Photograph from an automated digital microscope: urine filter membrane, 4× objective.
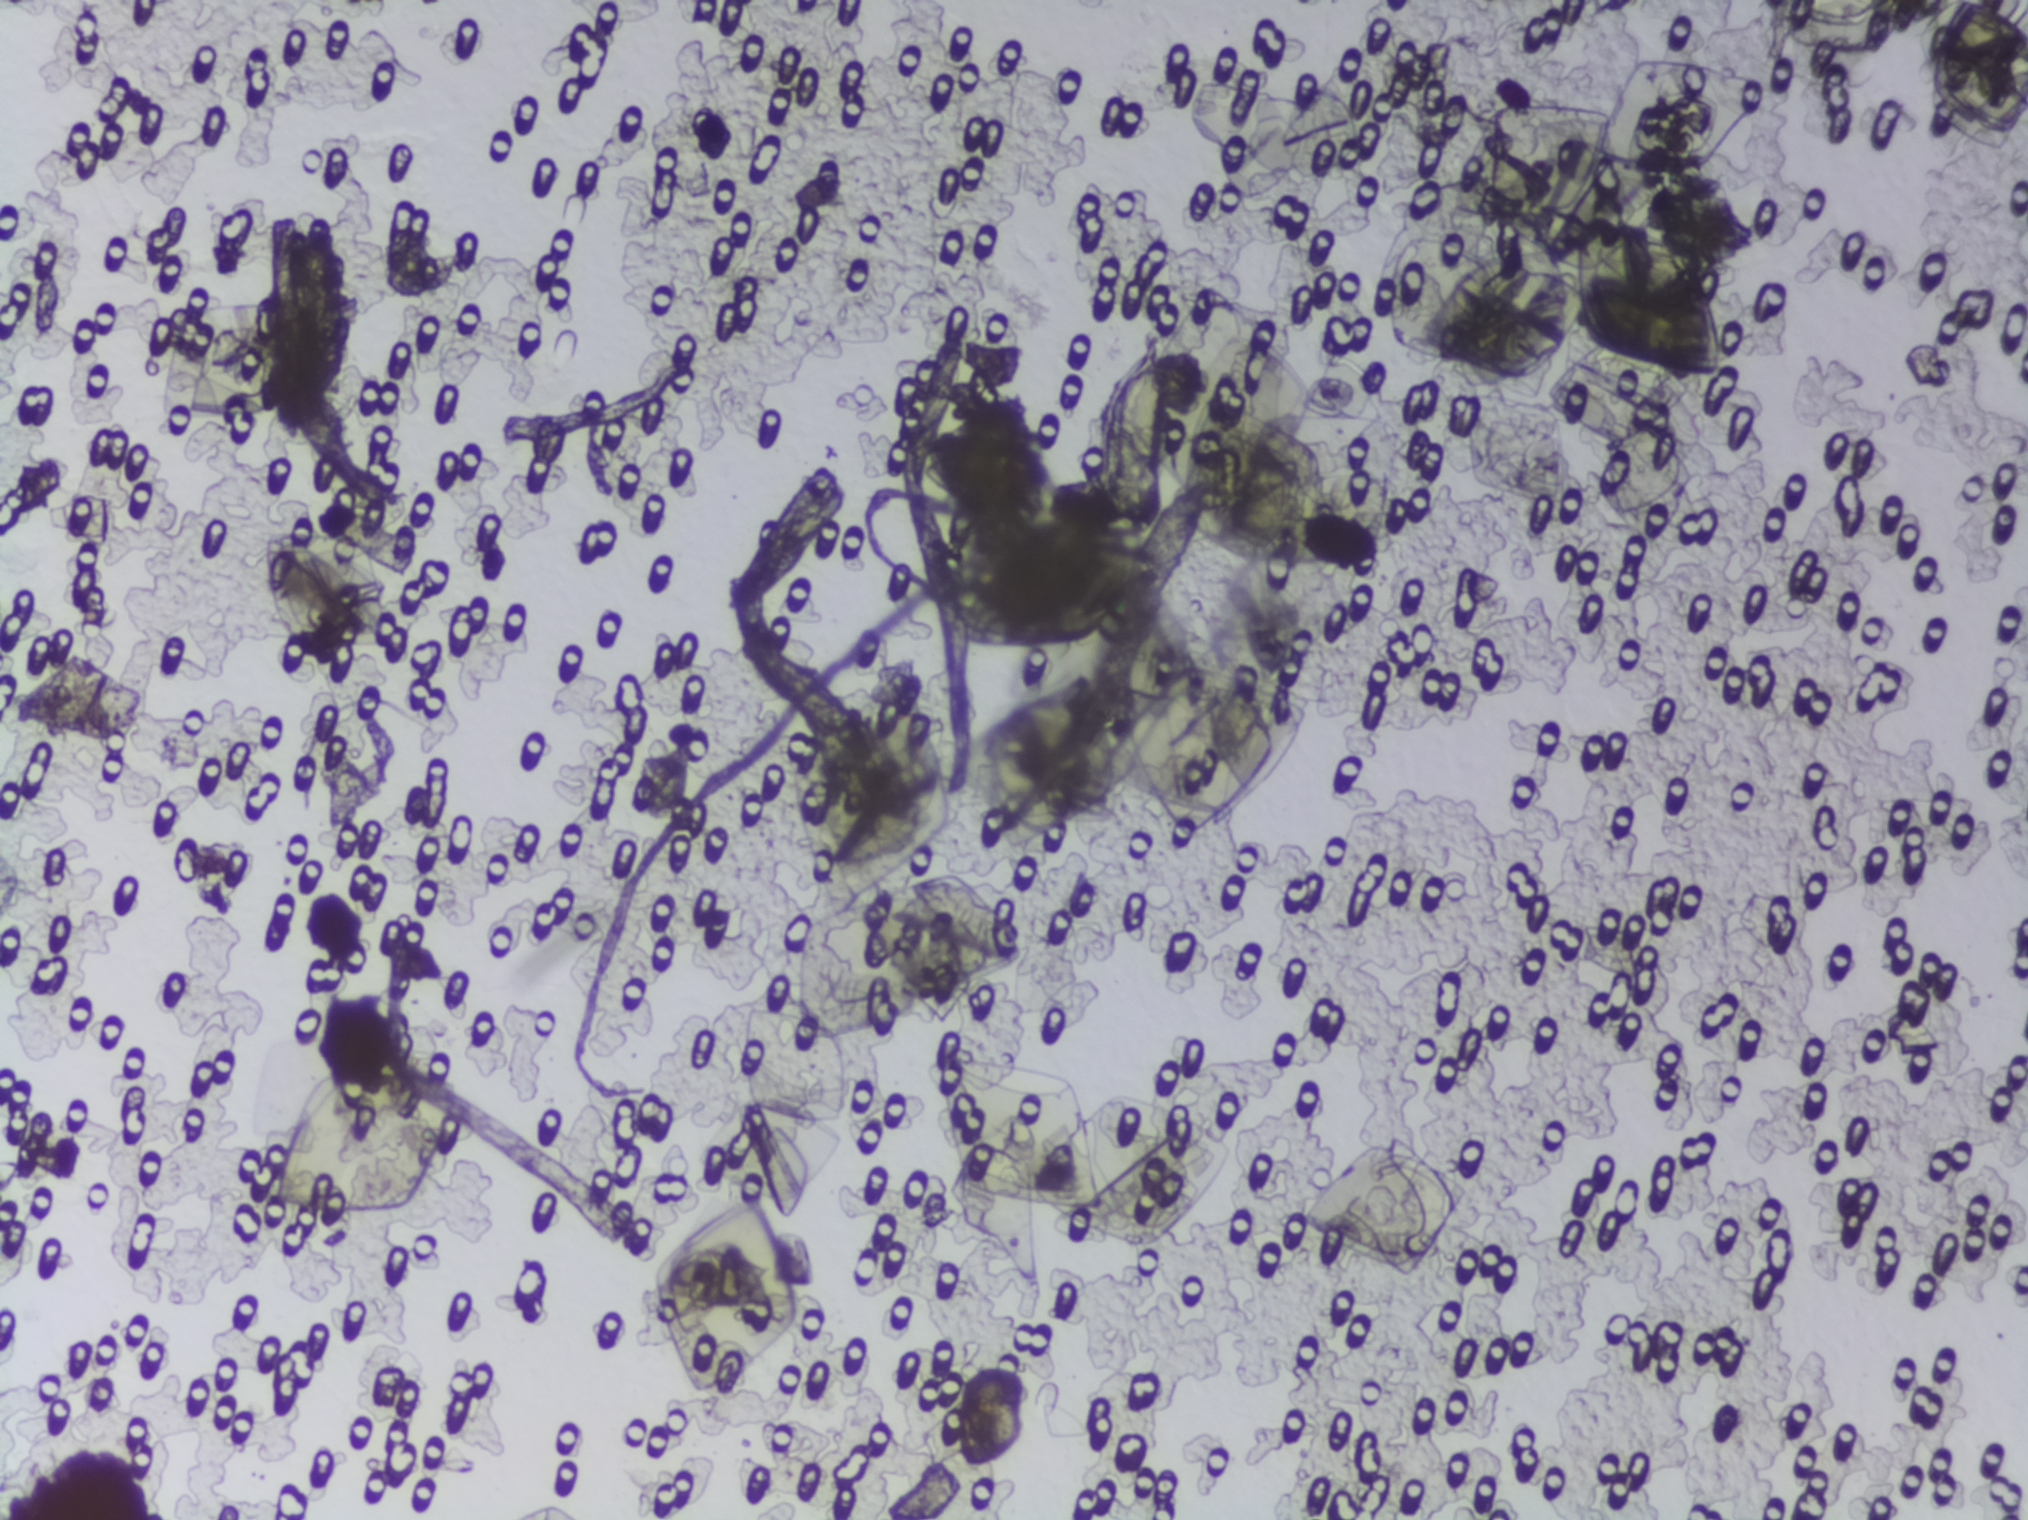
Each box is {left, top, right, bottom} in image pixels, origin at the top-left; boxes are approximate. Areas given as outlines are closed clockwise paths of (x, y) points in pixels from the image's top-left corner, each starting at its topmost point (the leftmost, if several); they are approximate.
The expert annotation marks no Schistosoma egg in this field of view.